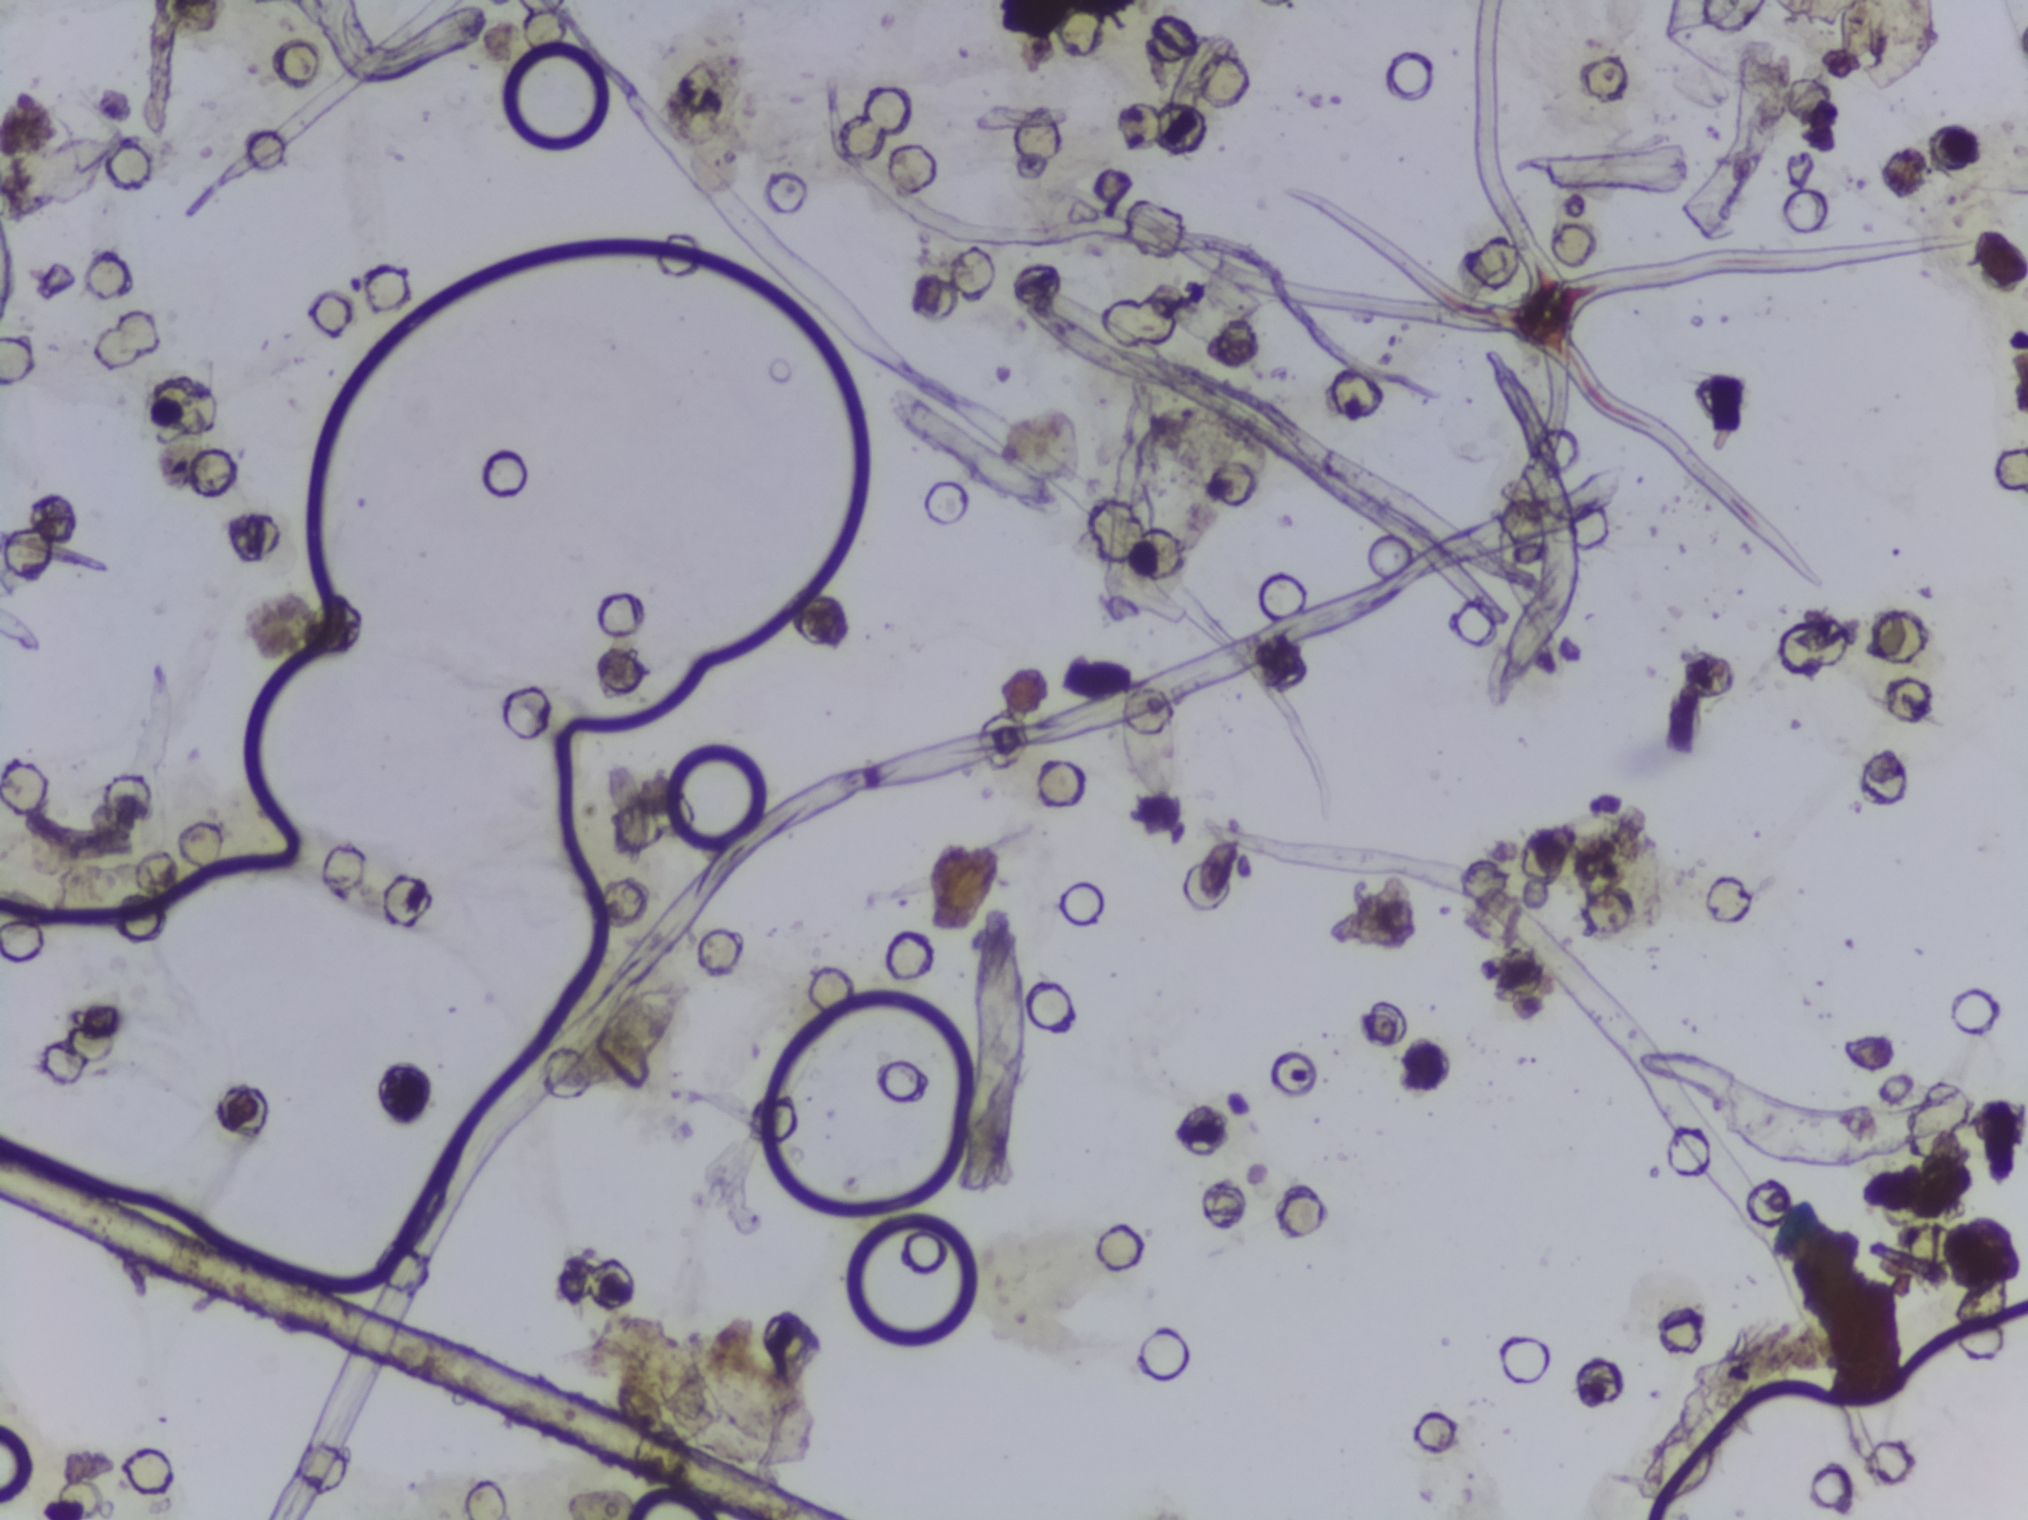
Photograph from an automated digital microscope: urine filter membrane, 4× objective.
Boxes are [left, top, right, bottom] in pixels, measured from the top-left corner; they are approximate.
Schistosoma eggs are outlined in three areas of this image, listed from left to right: [546, 980, 692, 1093]; [1117, 684, 1176, 799]; [1846, 0, 1935, 100] (reaching the top edge of the frame). About 0.8% of the image's pixels are marked (the marked pixels themselves, not the boxes around them). An outlined area can hold more than one egg.